Urine filter membrane photographed through a 4× microscope objective. The field of view is about 1.5 mm × 1.1 mm.
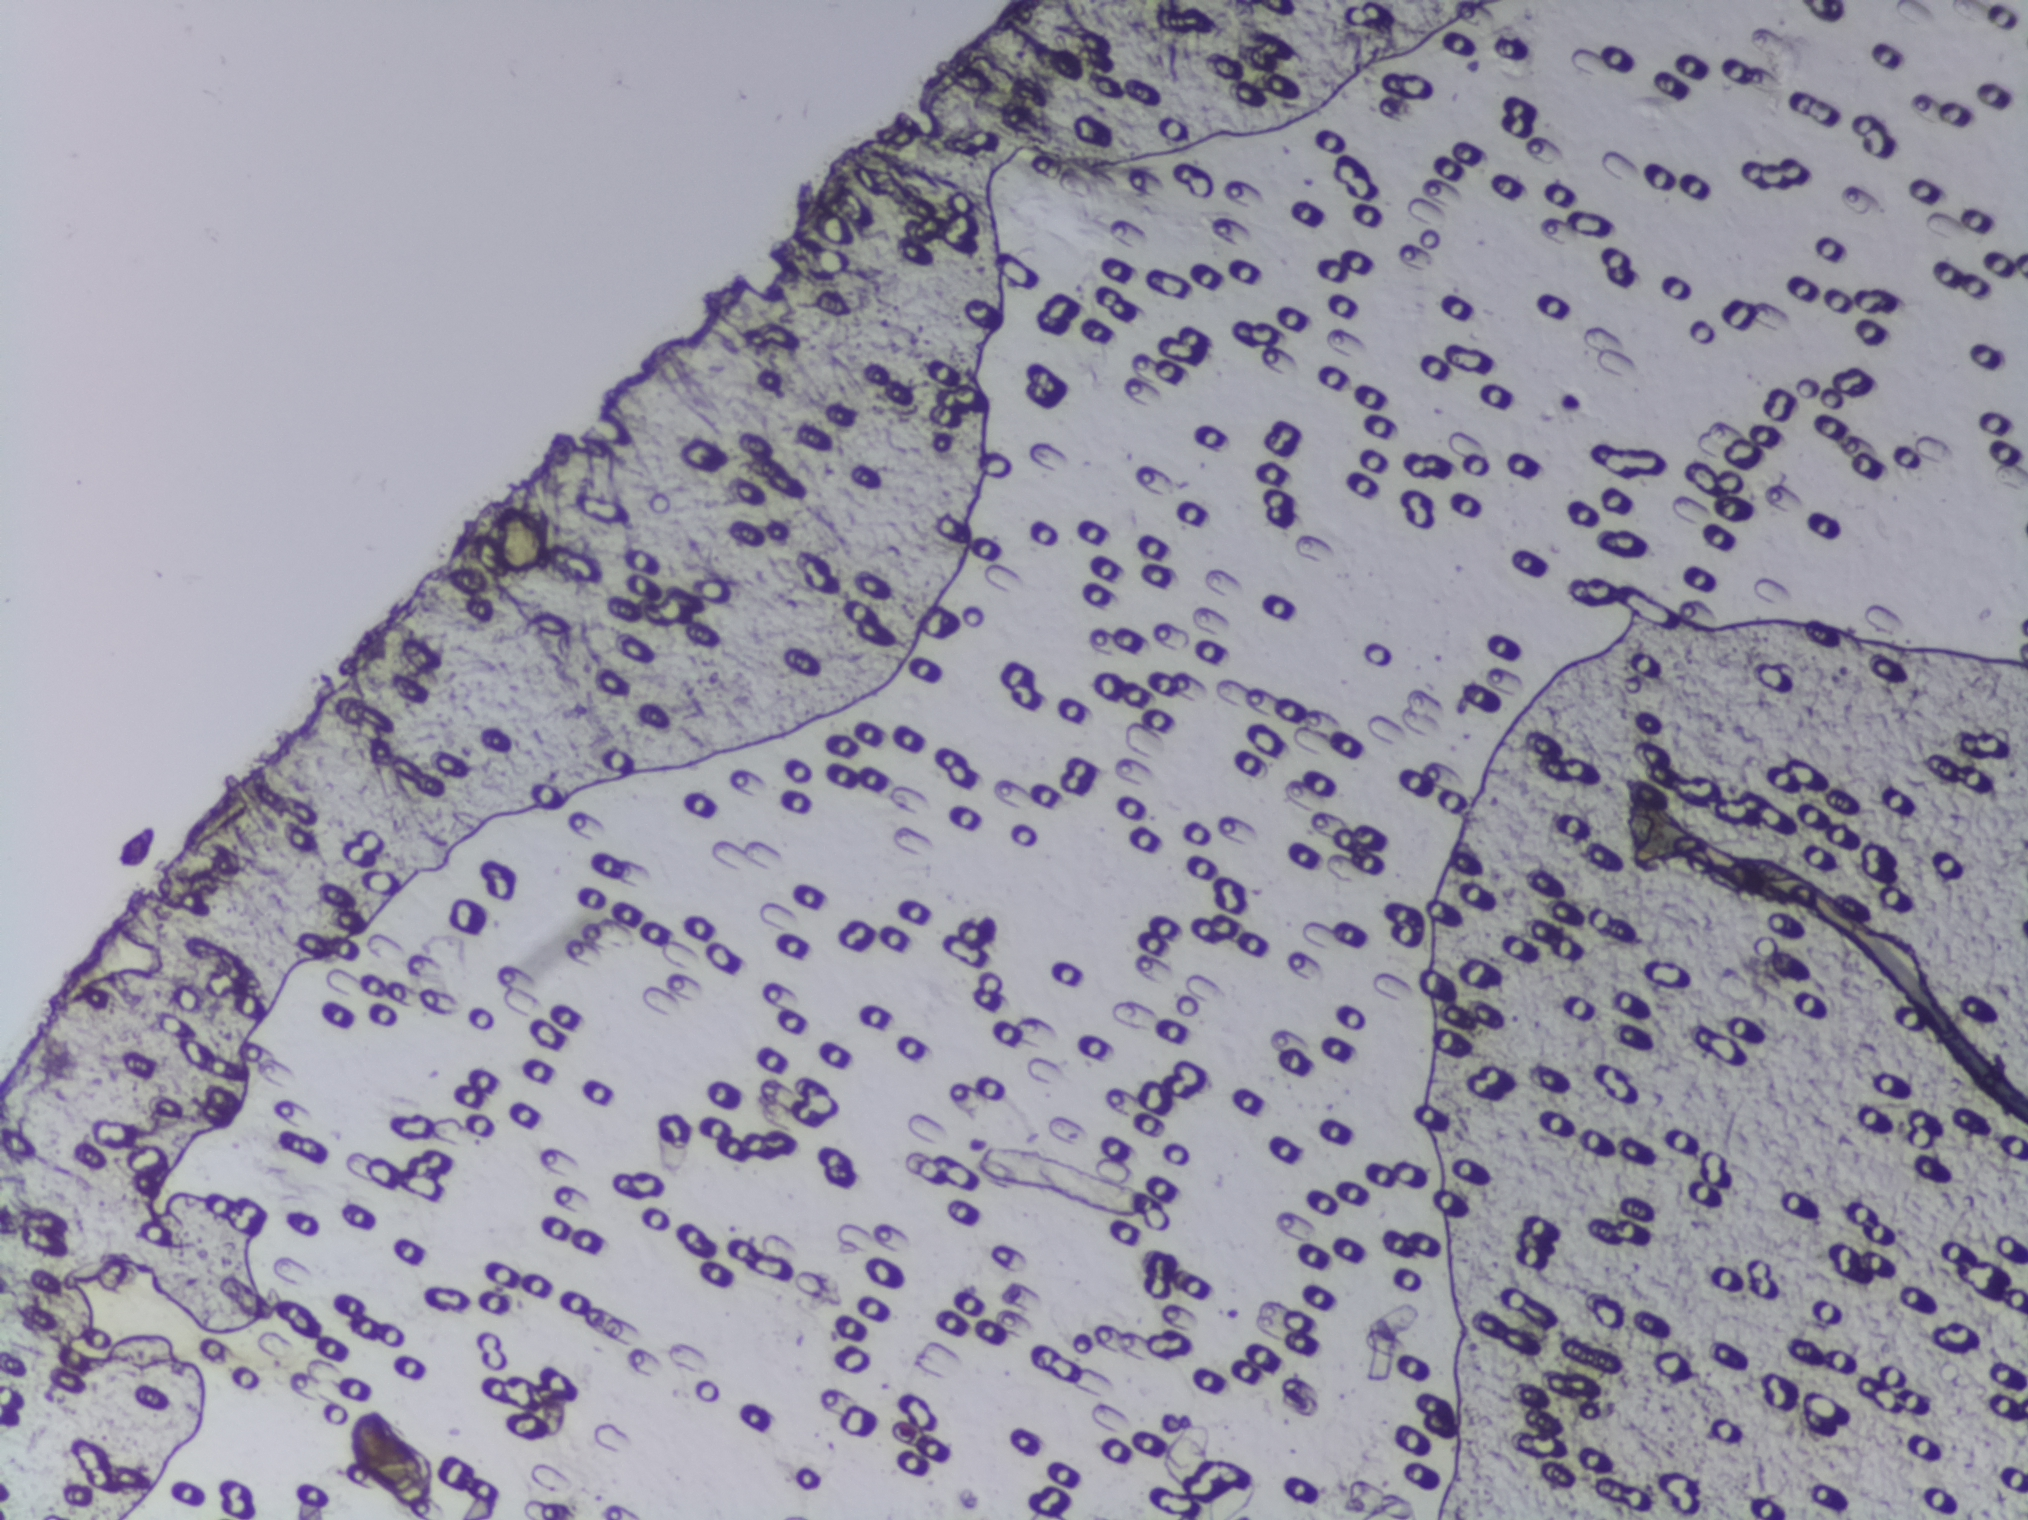
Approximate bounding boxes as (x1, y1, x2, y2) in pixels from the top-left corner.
One area of this image is outlined as Schistosoma eggs: (348, 1407, 444, 1519) (reaching the bottom edge of the frame). The marked pixels themselves, not the box around them, cover about 0.3% of the image. Eggs that touch can end up inside the same outlined area.